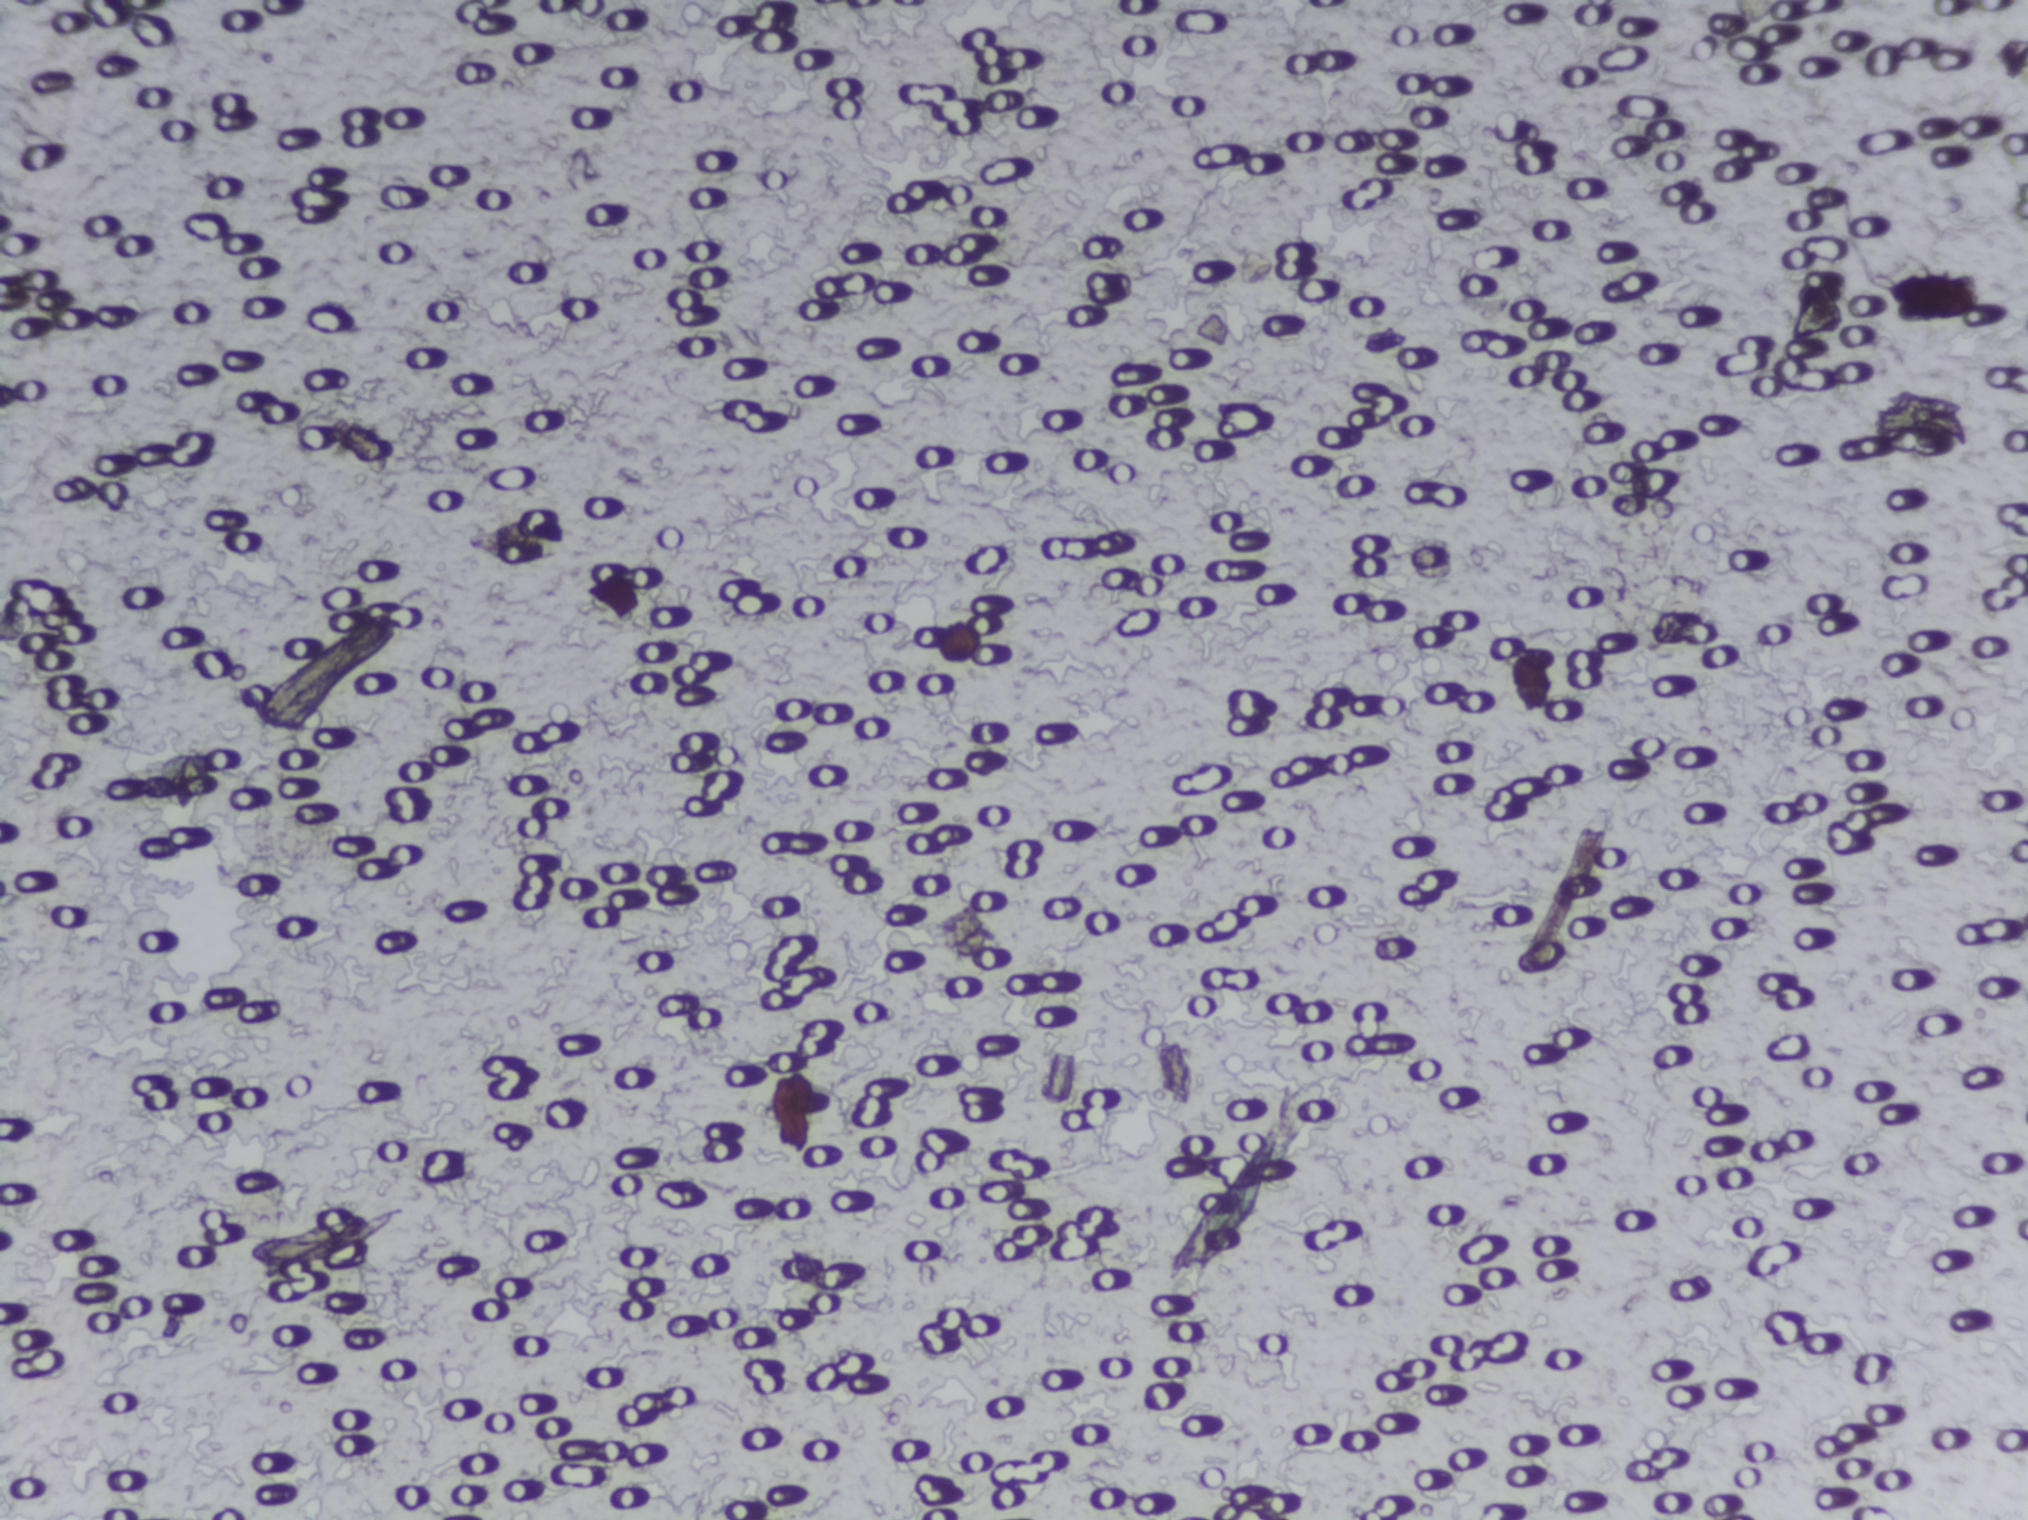
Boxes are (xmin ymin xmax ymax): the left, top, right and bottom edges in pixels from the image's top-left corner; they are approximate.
The expert annotation outlines no Schistosoma egg in this image.
Photomicrograph of a urine filtration membrane, 4× objective.